Photograph from an automated digital microscope: urine filter membrane, 4× objective. The field of view is about 1.5 mm × 1.1 mm.
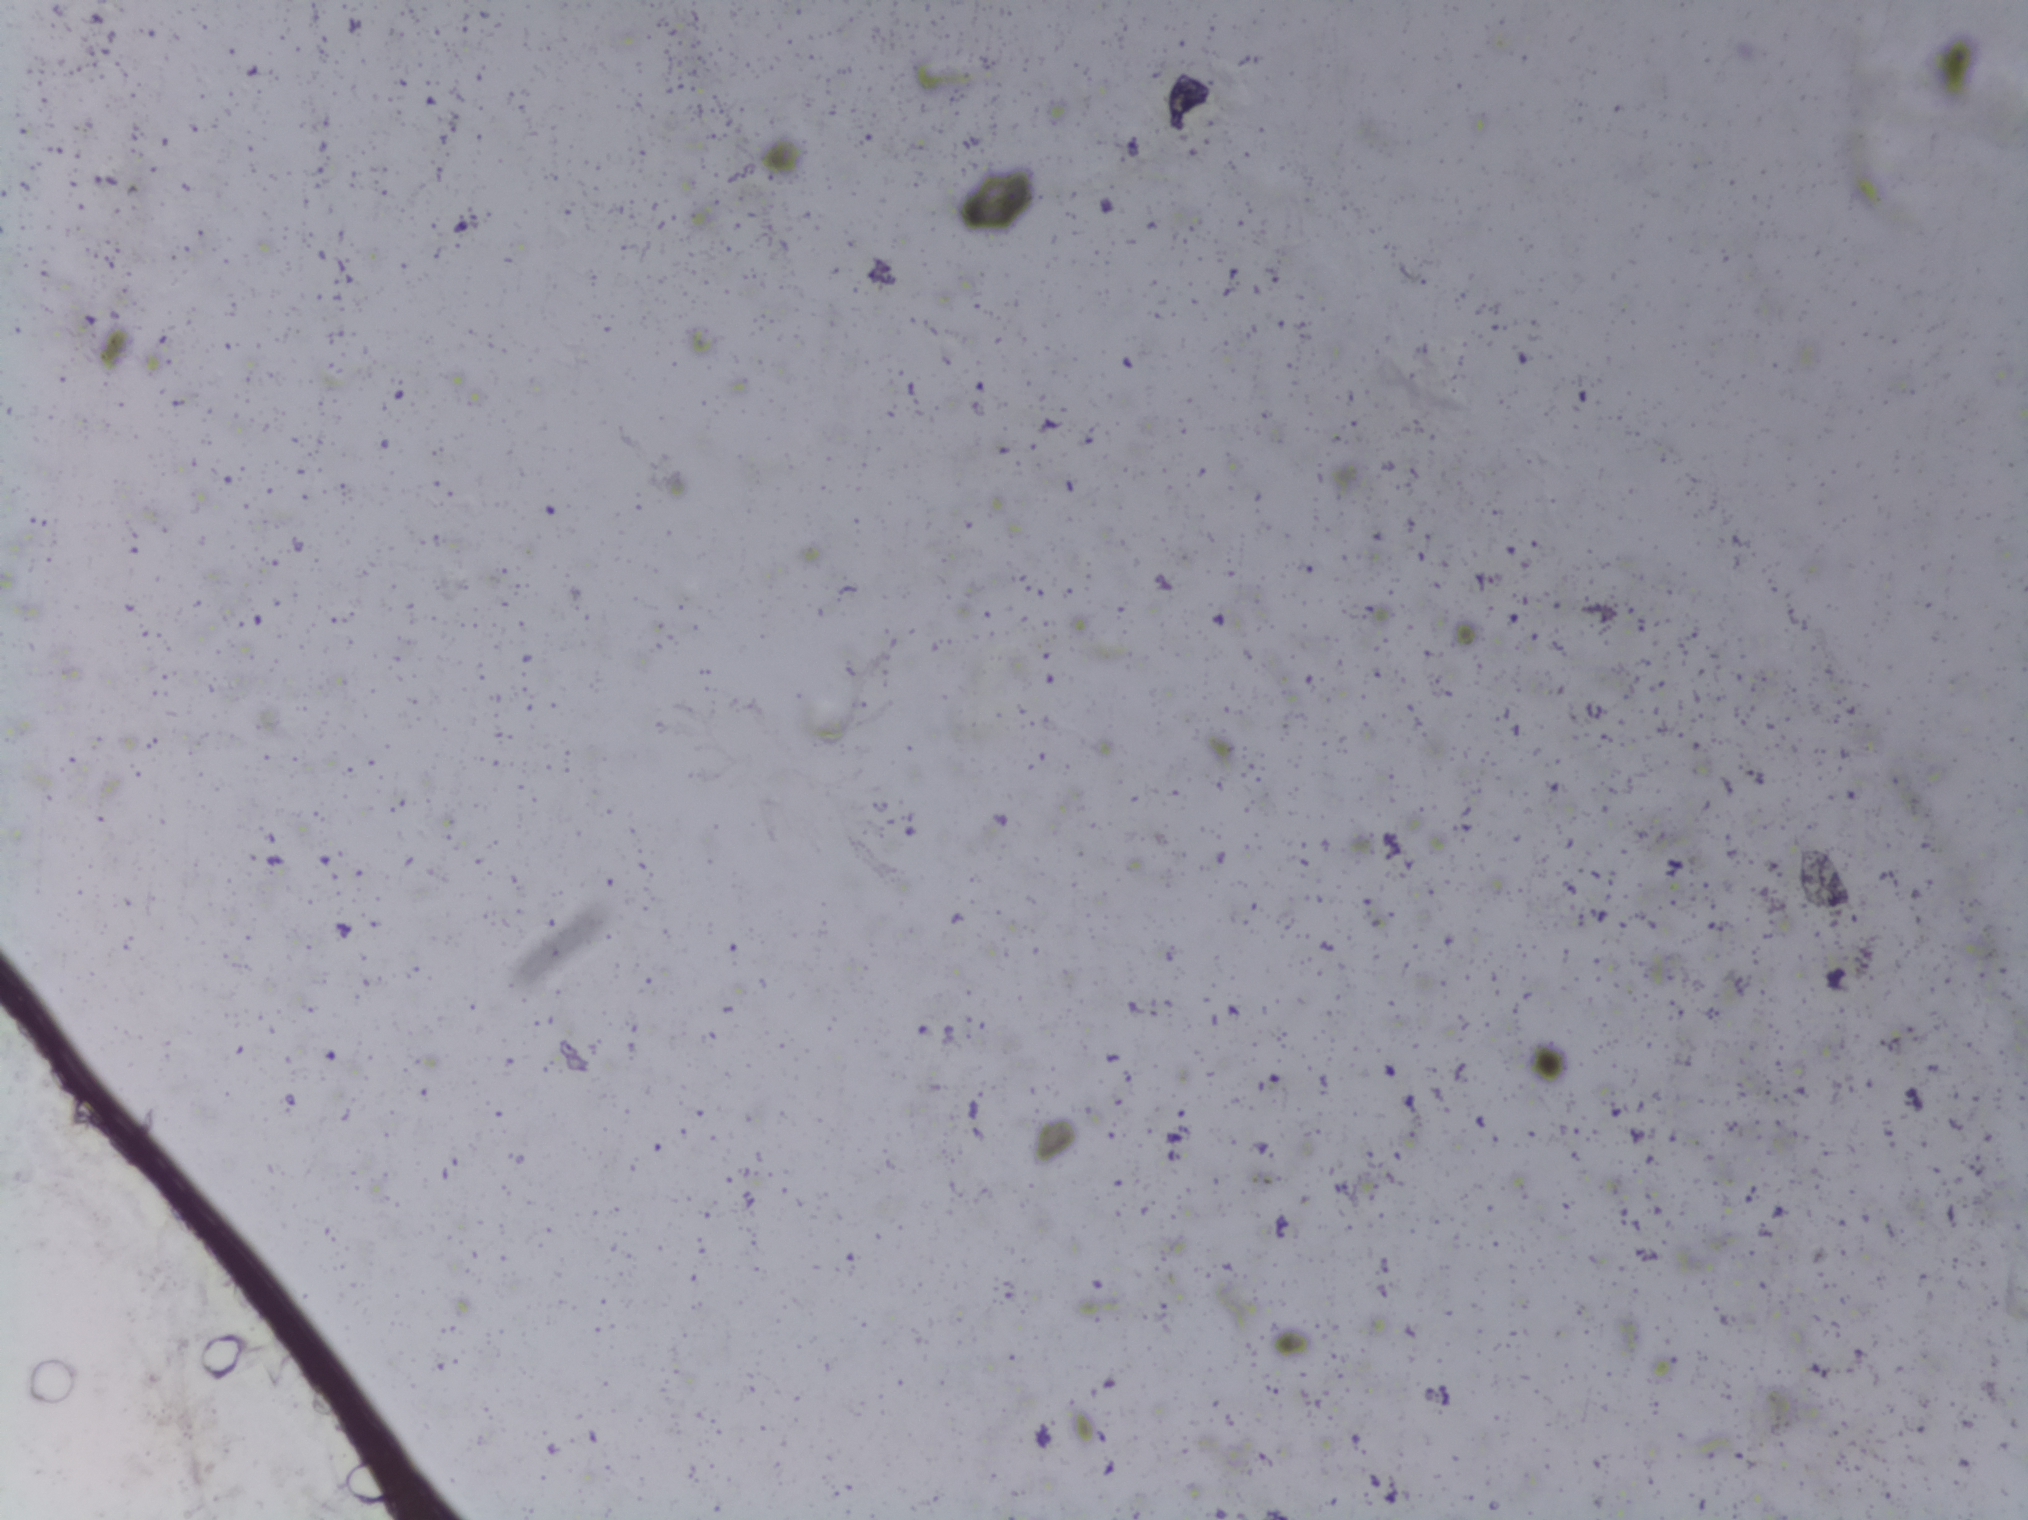
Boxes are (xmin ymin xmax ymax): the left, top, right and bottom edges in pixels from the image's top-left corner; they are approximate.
No area of this image was outlined as a Schistosoma egg.